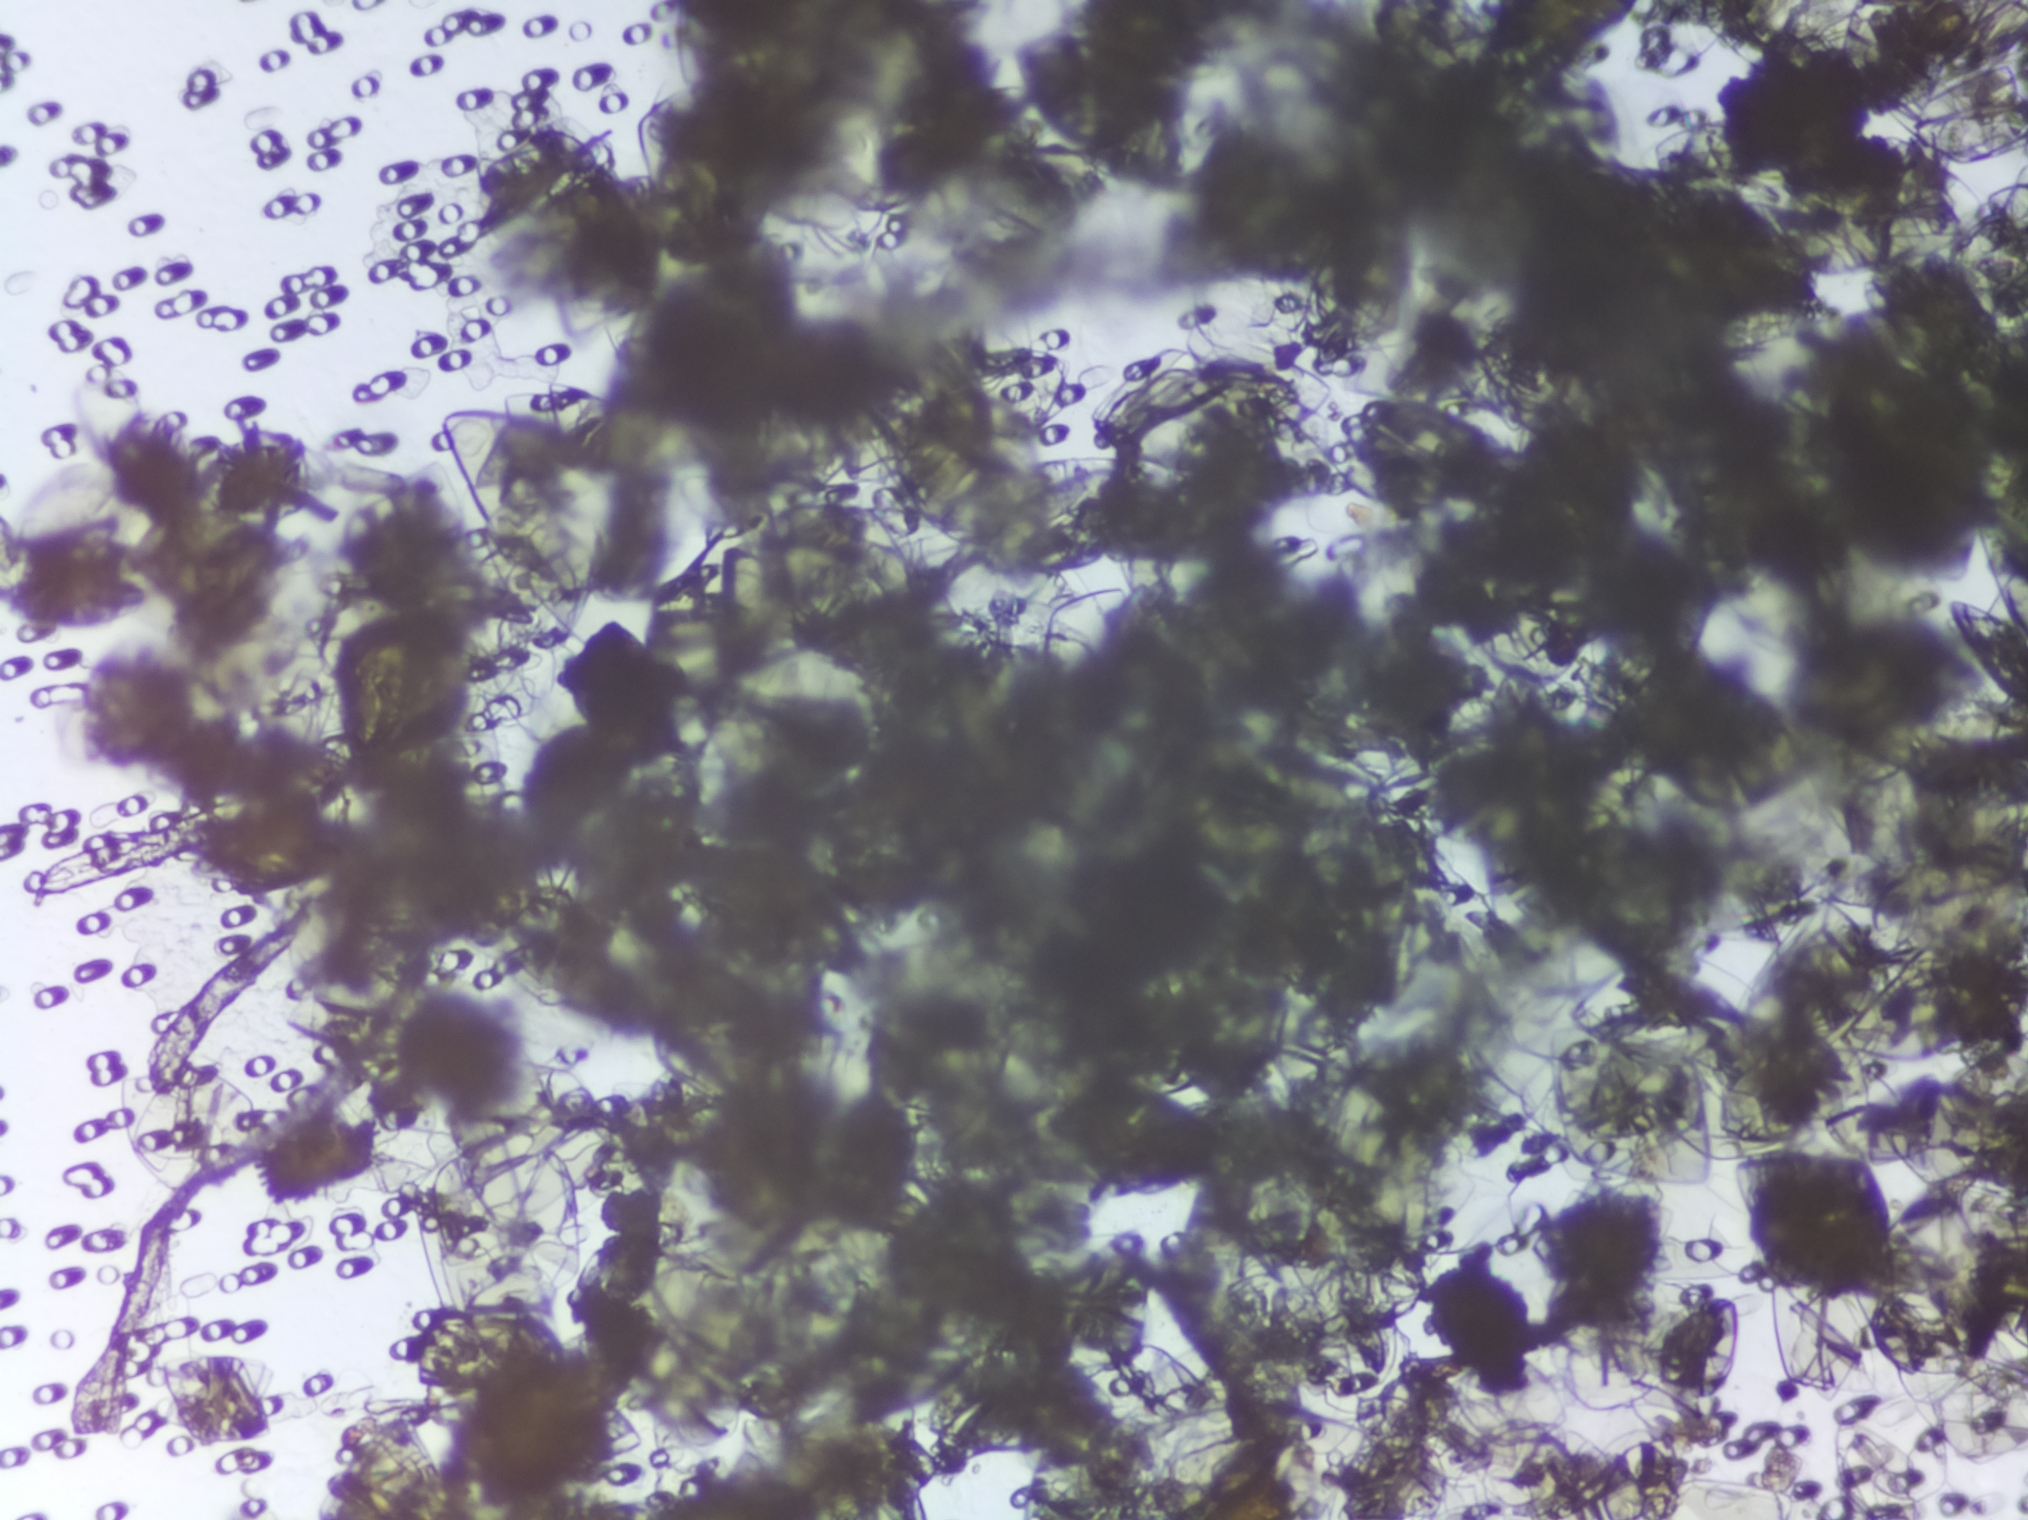
Urine filtration membrane under a 4× objective, photographed by an automated digital microscope.
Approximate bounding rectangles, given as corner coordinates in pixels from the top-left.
No Schistosoma egg is outlined in this image's expert annotation.